Photomicrograph of a urine filtration membrane, 4× objective.
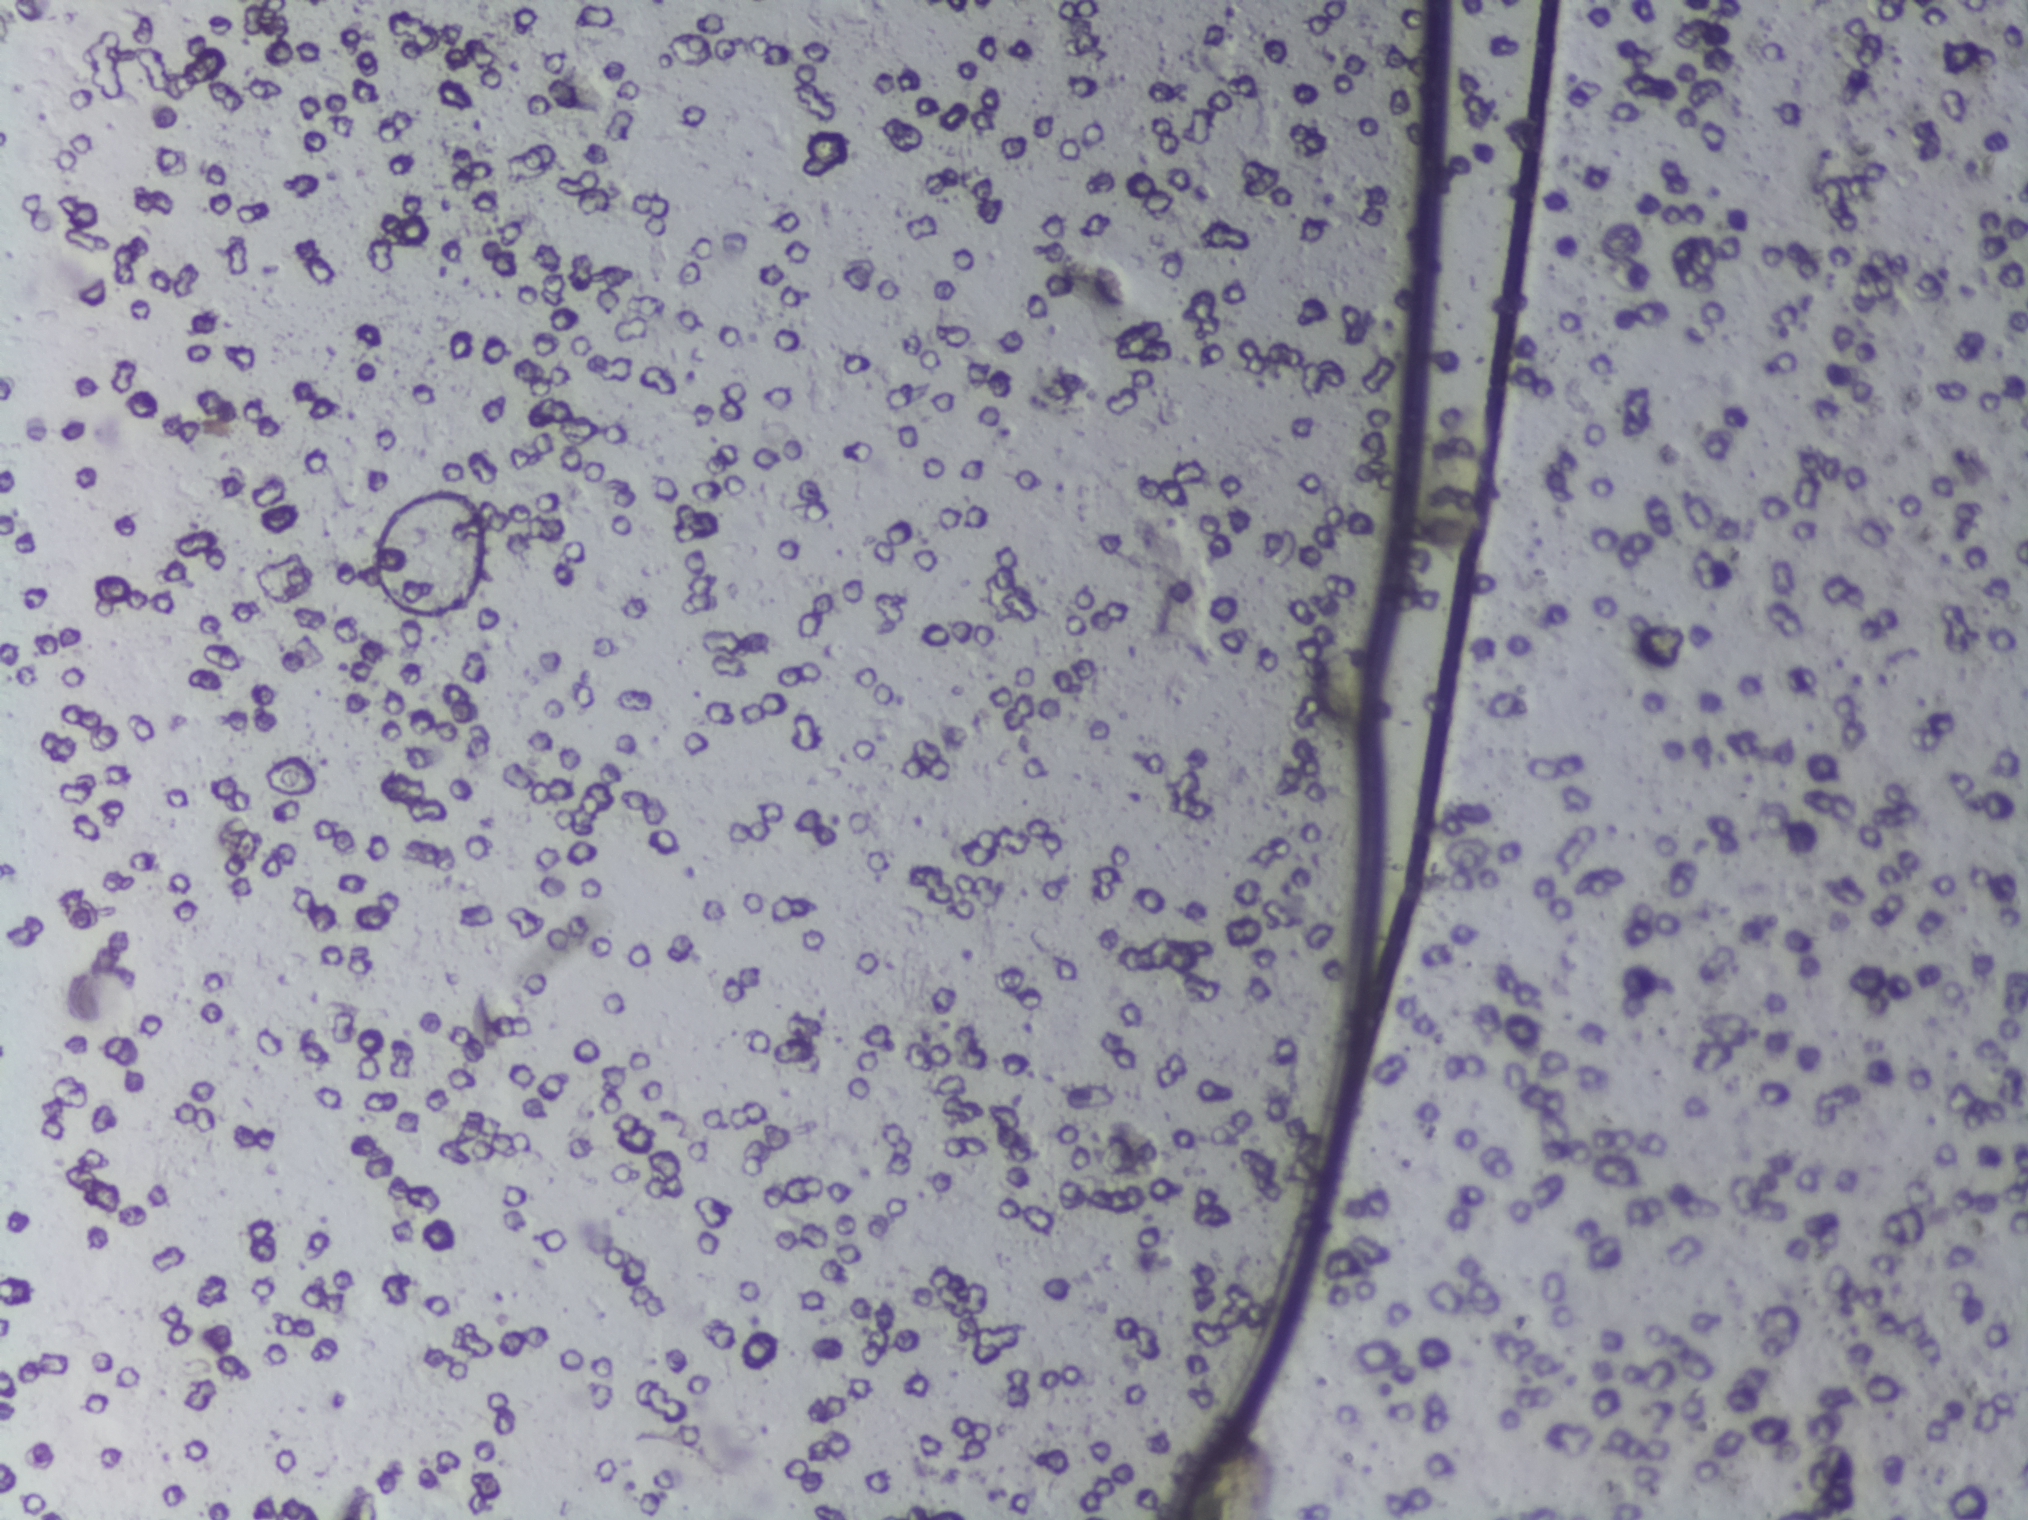
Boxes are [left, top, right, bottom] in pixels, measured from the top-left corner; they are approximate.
Schistosoma eggs: none outlined.